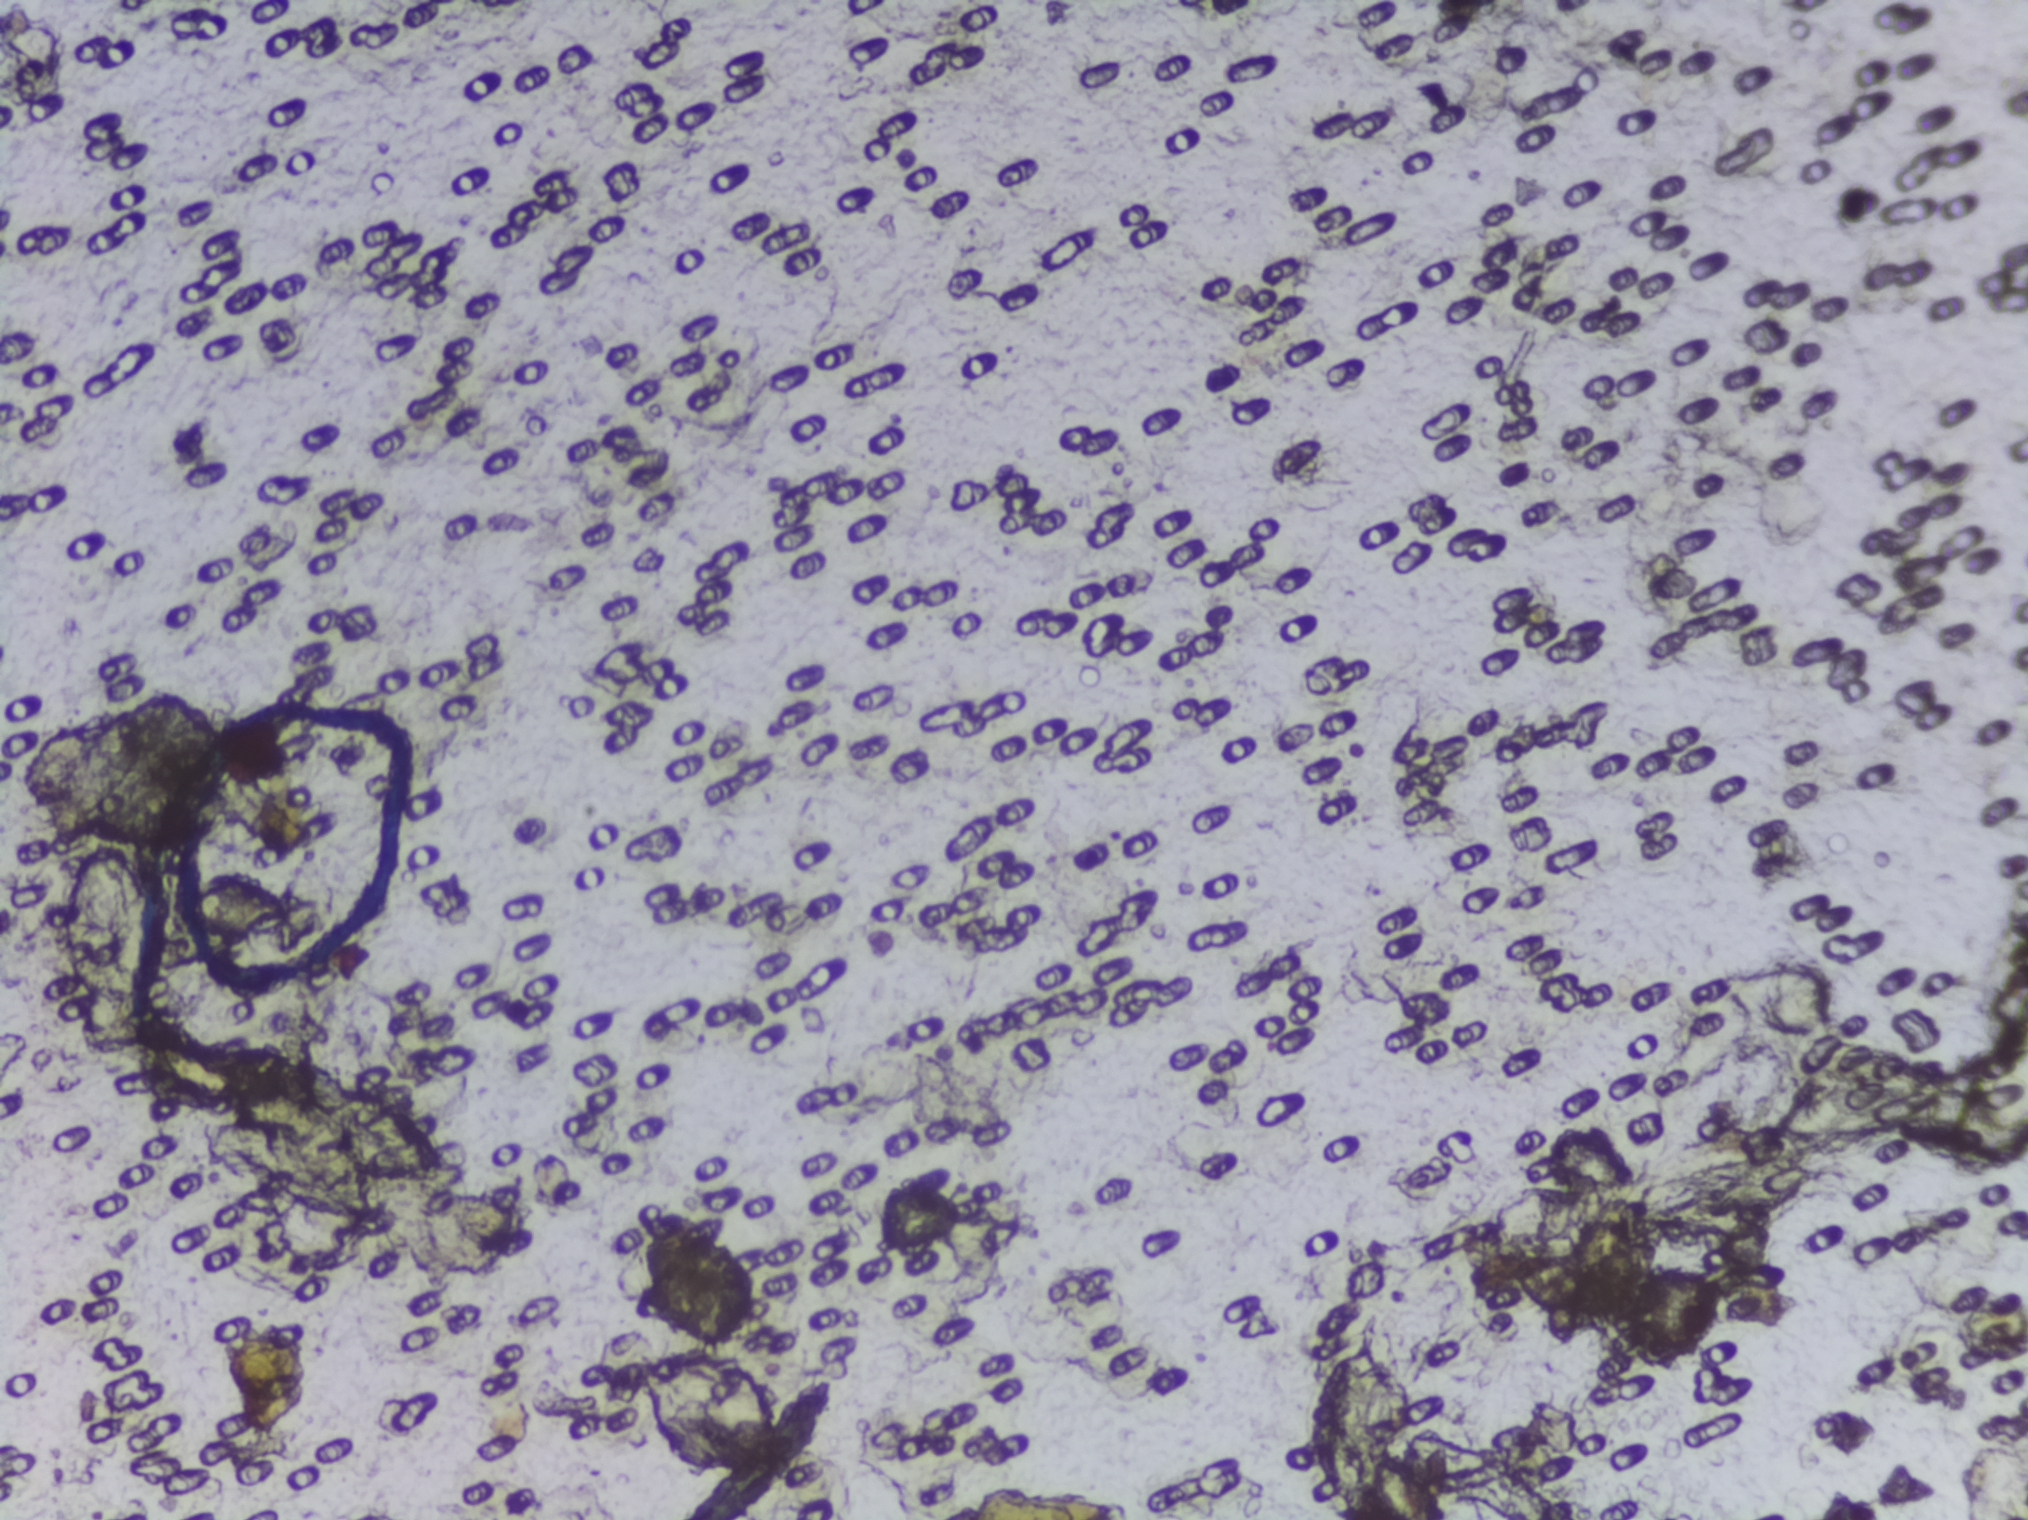
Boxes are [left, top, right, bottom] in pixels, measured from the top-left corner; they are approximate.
The expert annotation outlines Schistosoma eggs at [59, 837, 146, 1008]; [232, 1077, 446, 1228]; [1297, 1335, 1422, 1513] (left to right). Eggs that touch can end up inside the same outlined area.
One field of view of a urine filter membrane, 4× objective, 2028 × 1520 pixels. Field of view: about 1.5 mm wide and 1.1 mm high.